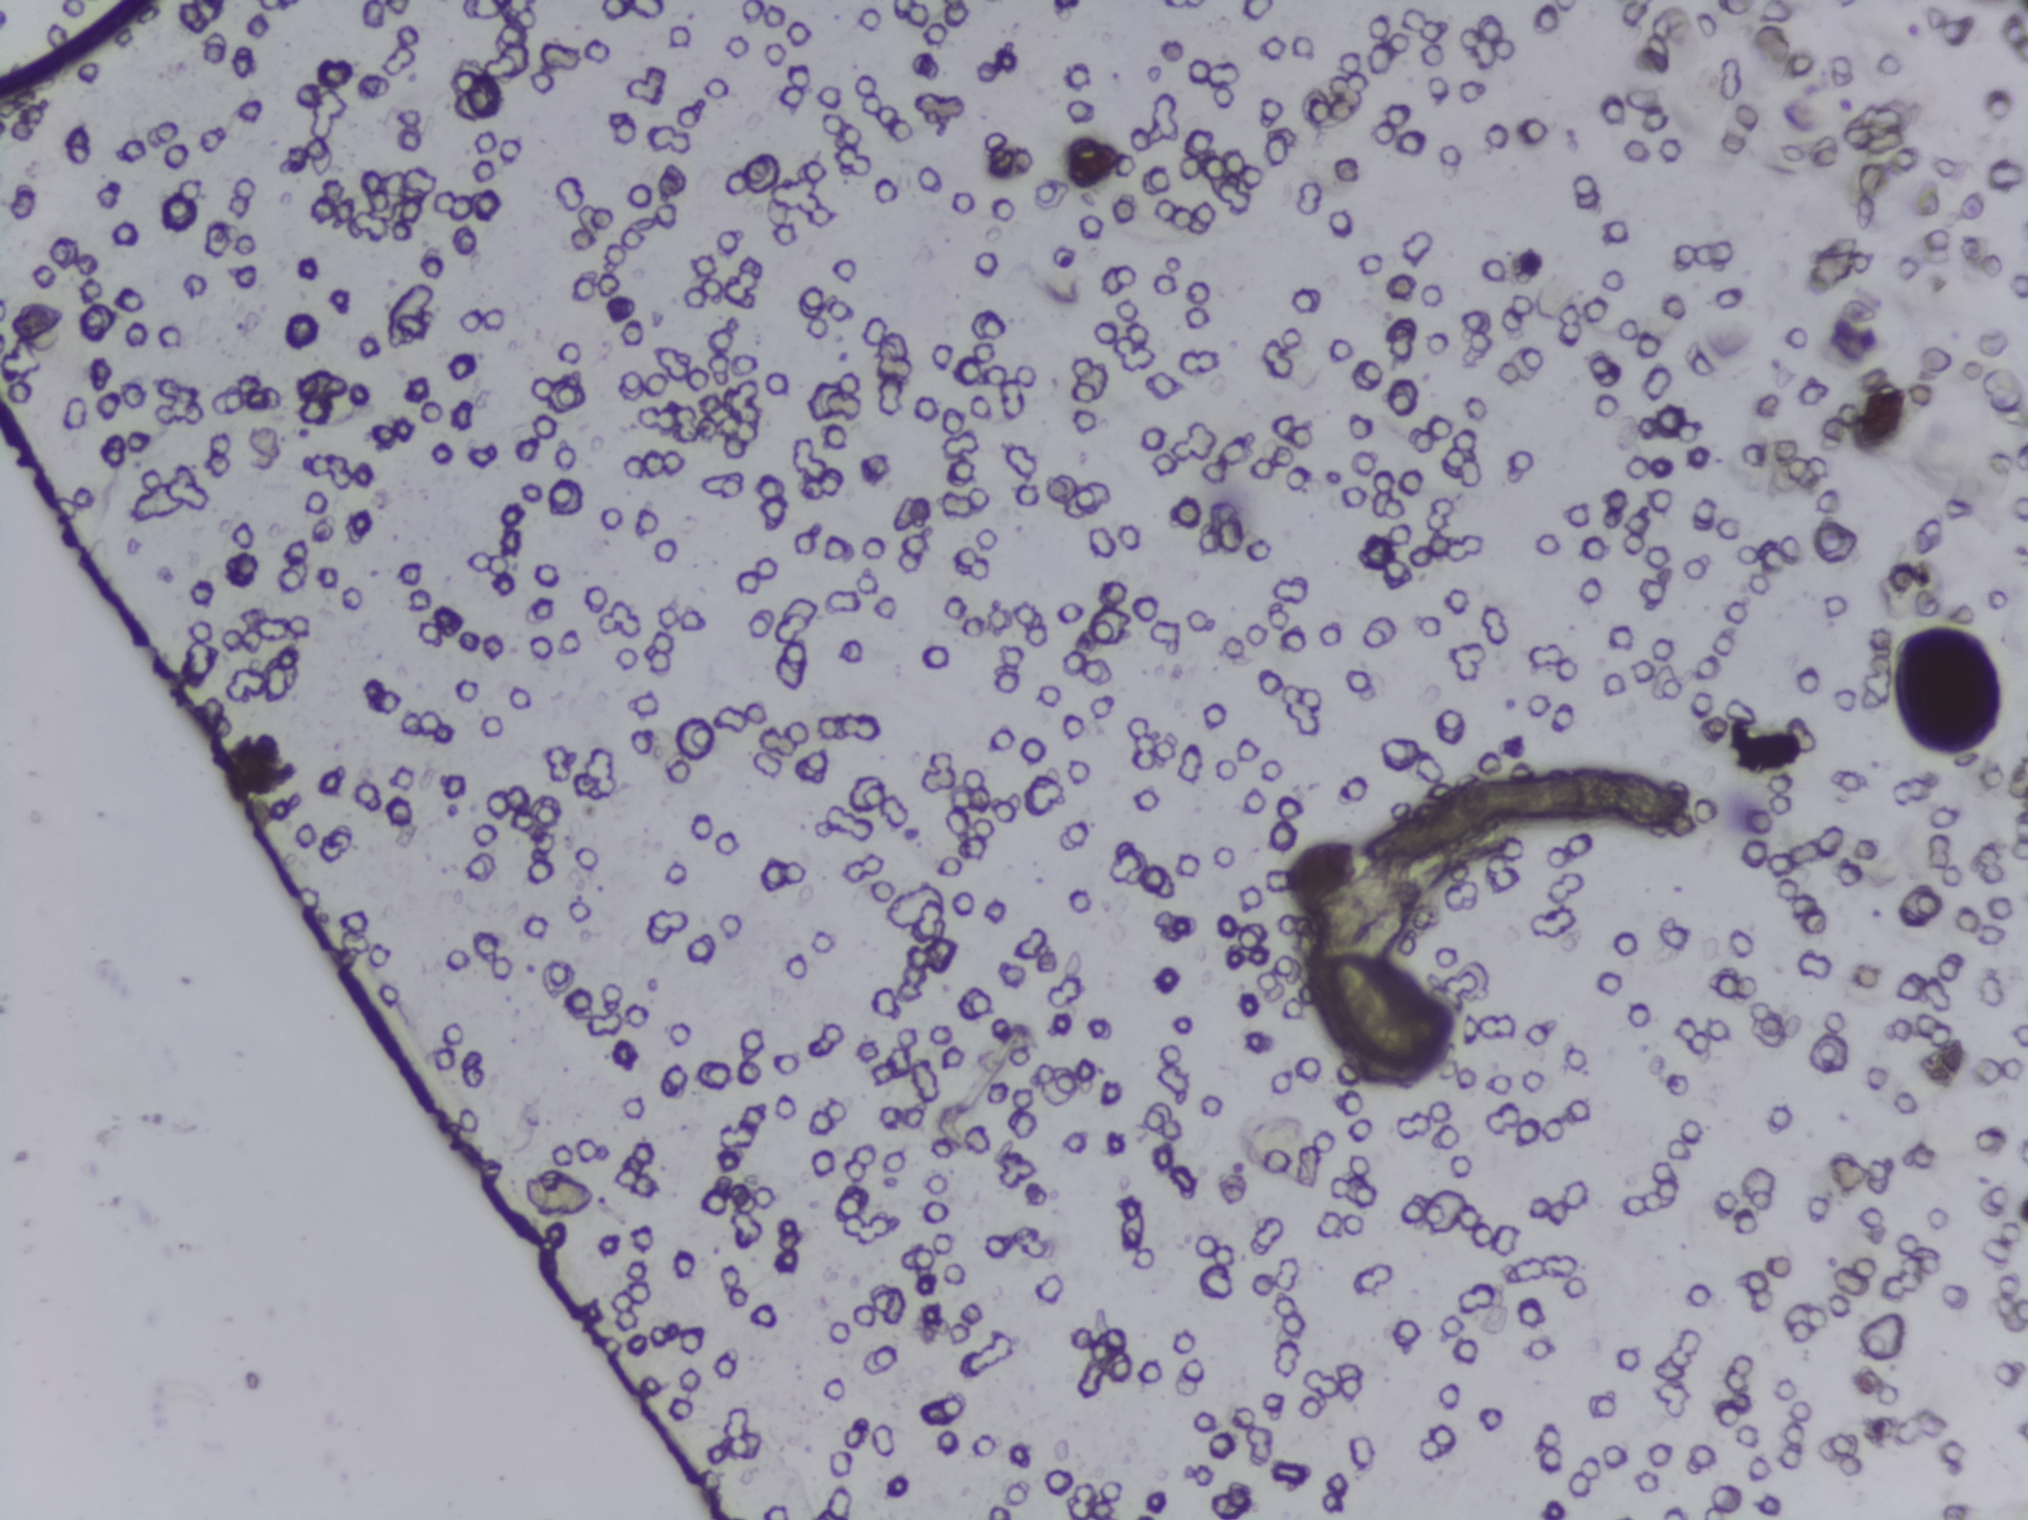
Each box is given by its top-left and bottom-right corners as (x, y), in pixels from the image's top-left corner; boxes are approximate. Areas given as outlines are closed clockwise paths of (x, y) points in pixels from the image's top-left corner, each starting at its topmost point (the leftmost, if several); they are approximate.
The expert annotation outlines no Schistosoma egg in this image.
Photograph from an automated digital microscope: urine filter membrane, 4× objective.